Urine filter membrane photographed through a 4× microscope objective.
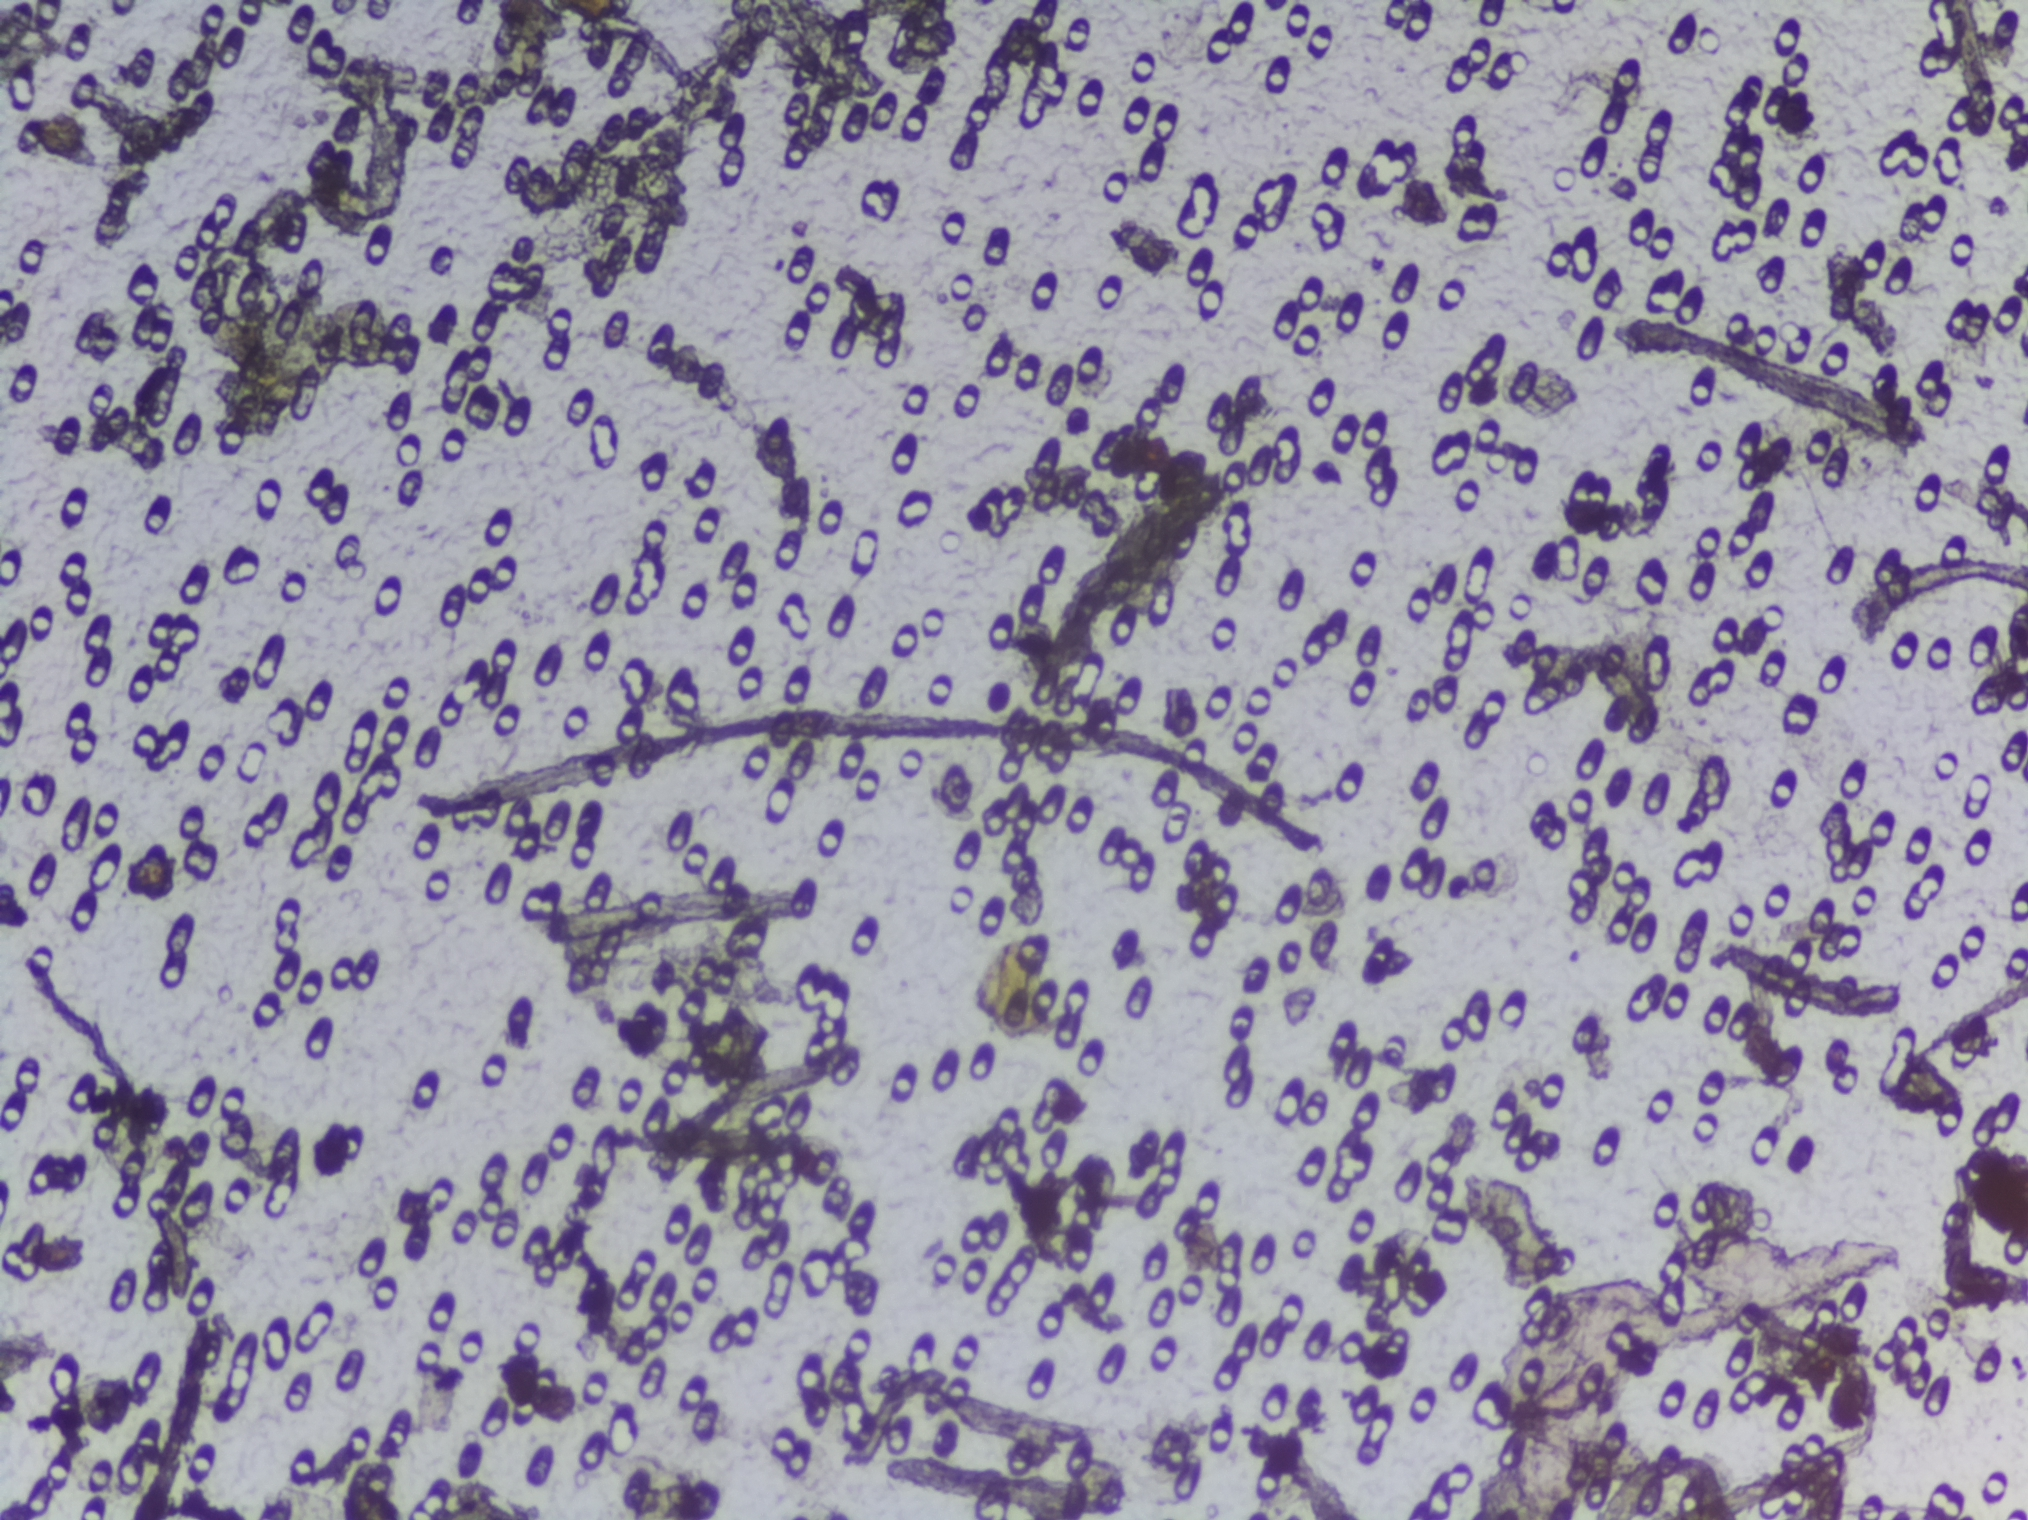
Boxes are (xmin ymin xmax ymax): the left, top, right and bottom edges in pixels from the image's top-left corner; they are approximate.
No Schistosoma egg is outlined in this image's expert annotation.